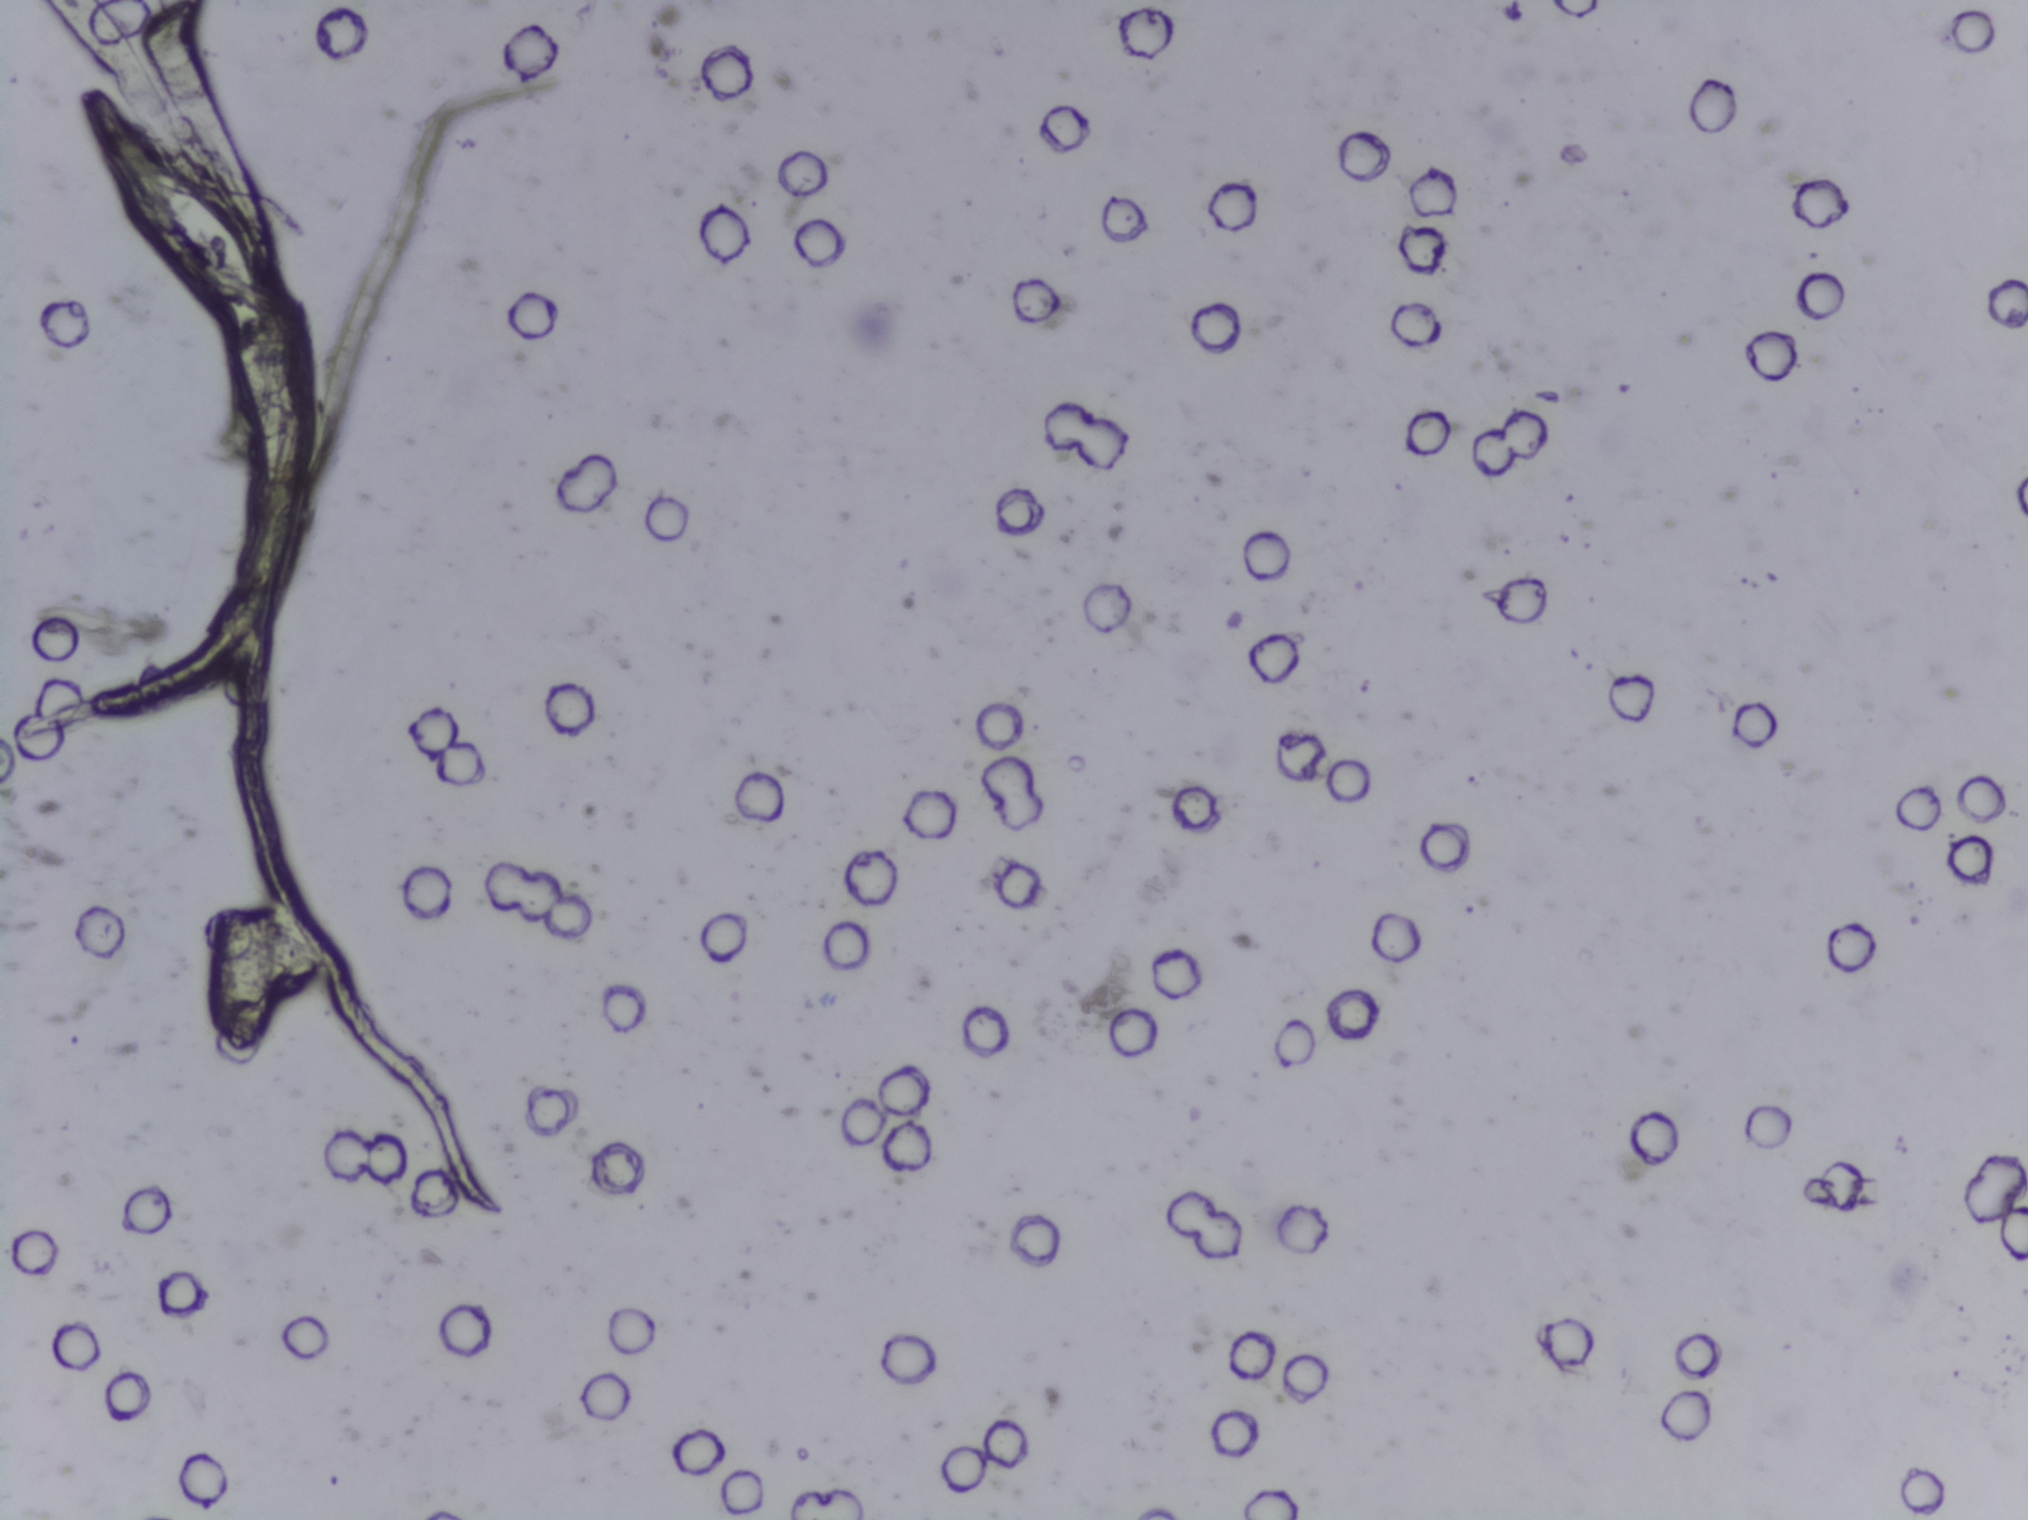
Urine filtration membrane under a 4× objective, photographed by an automated digital microscope.
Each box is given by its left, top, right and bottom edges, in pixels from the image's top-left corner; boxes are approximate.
Schistosoma egg areas, outlined: (left=198, top=901, right=340, bottom=1059). A single outlined area may contain several eggs.